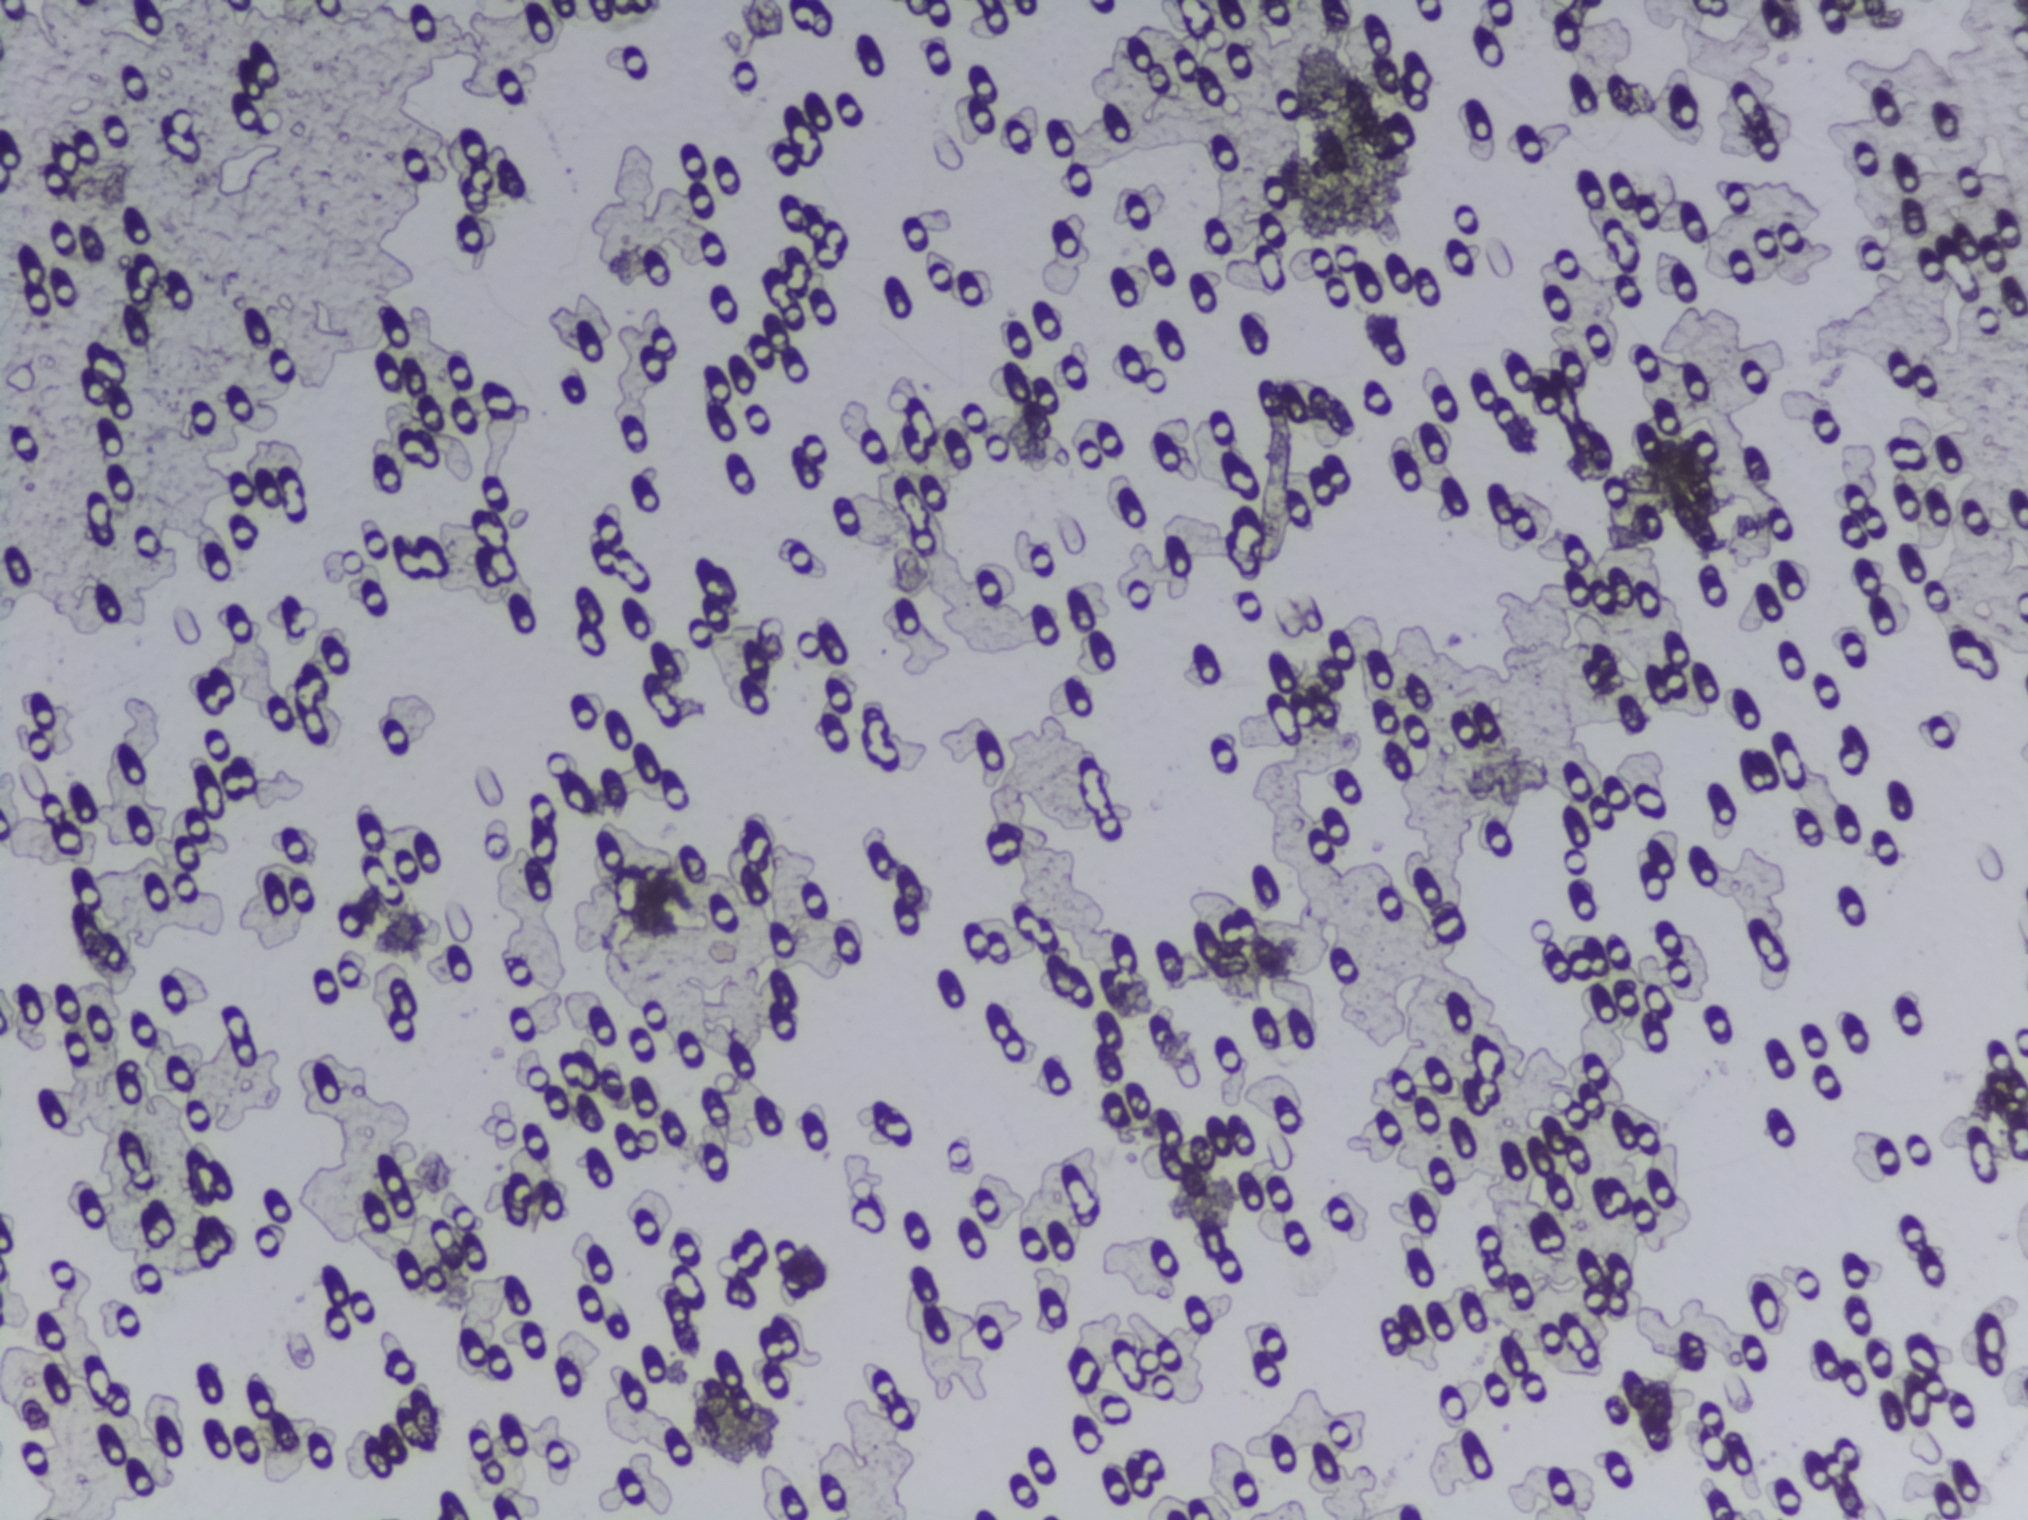
Urine filtration membrane under a 4× objective, photographed by an automated digital microscope. The field of view is about 1.5 mm × 1.1 mm.
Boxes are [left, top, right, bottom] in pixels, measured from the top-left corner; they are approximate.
No area of this image was outlined as a Schistosoma egg.